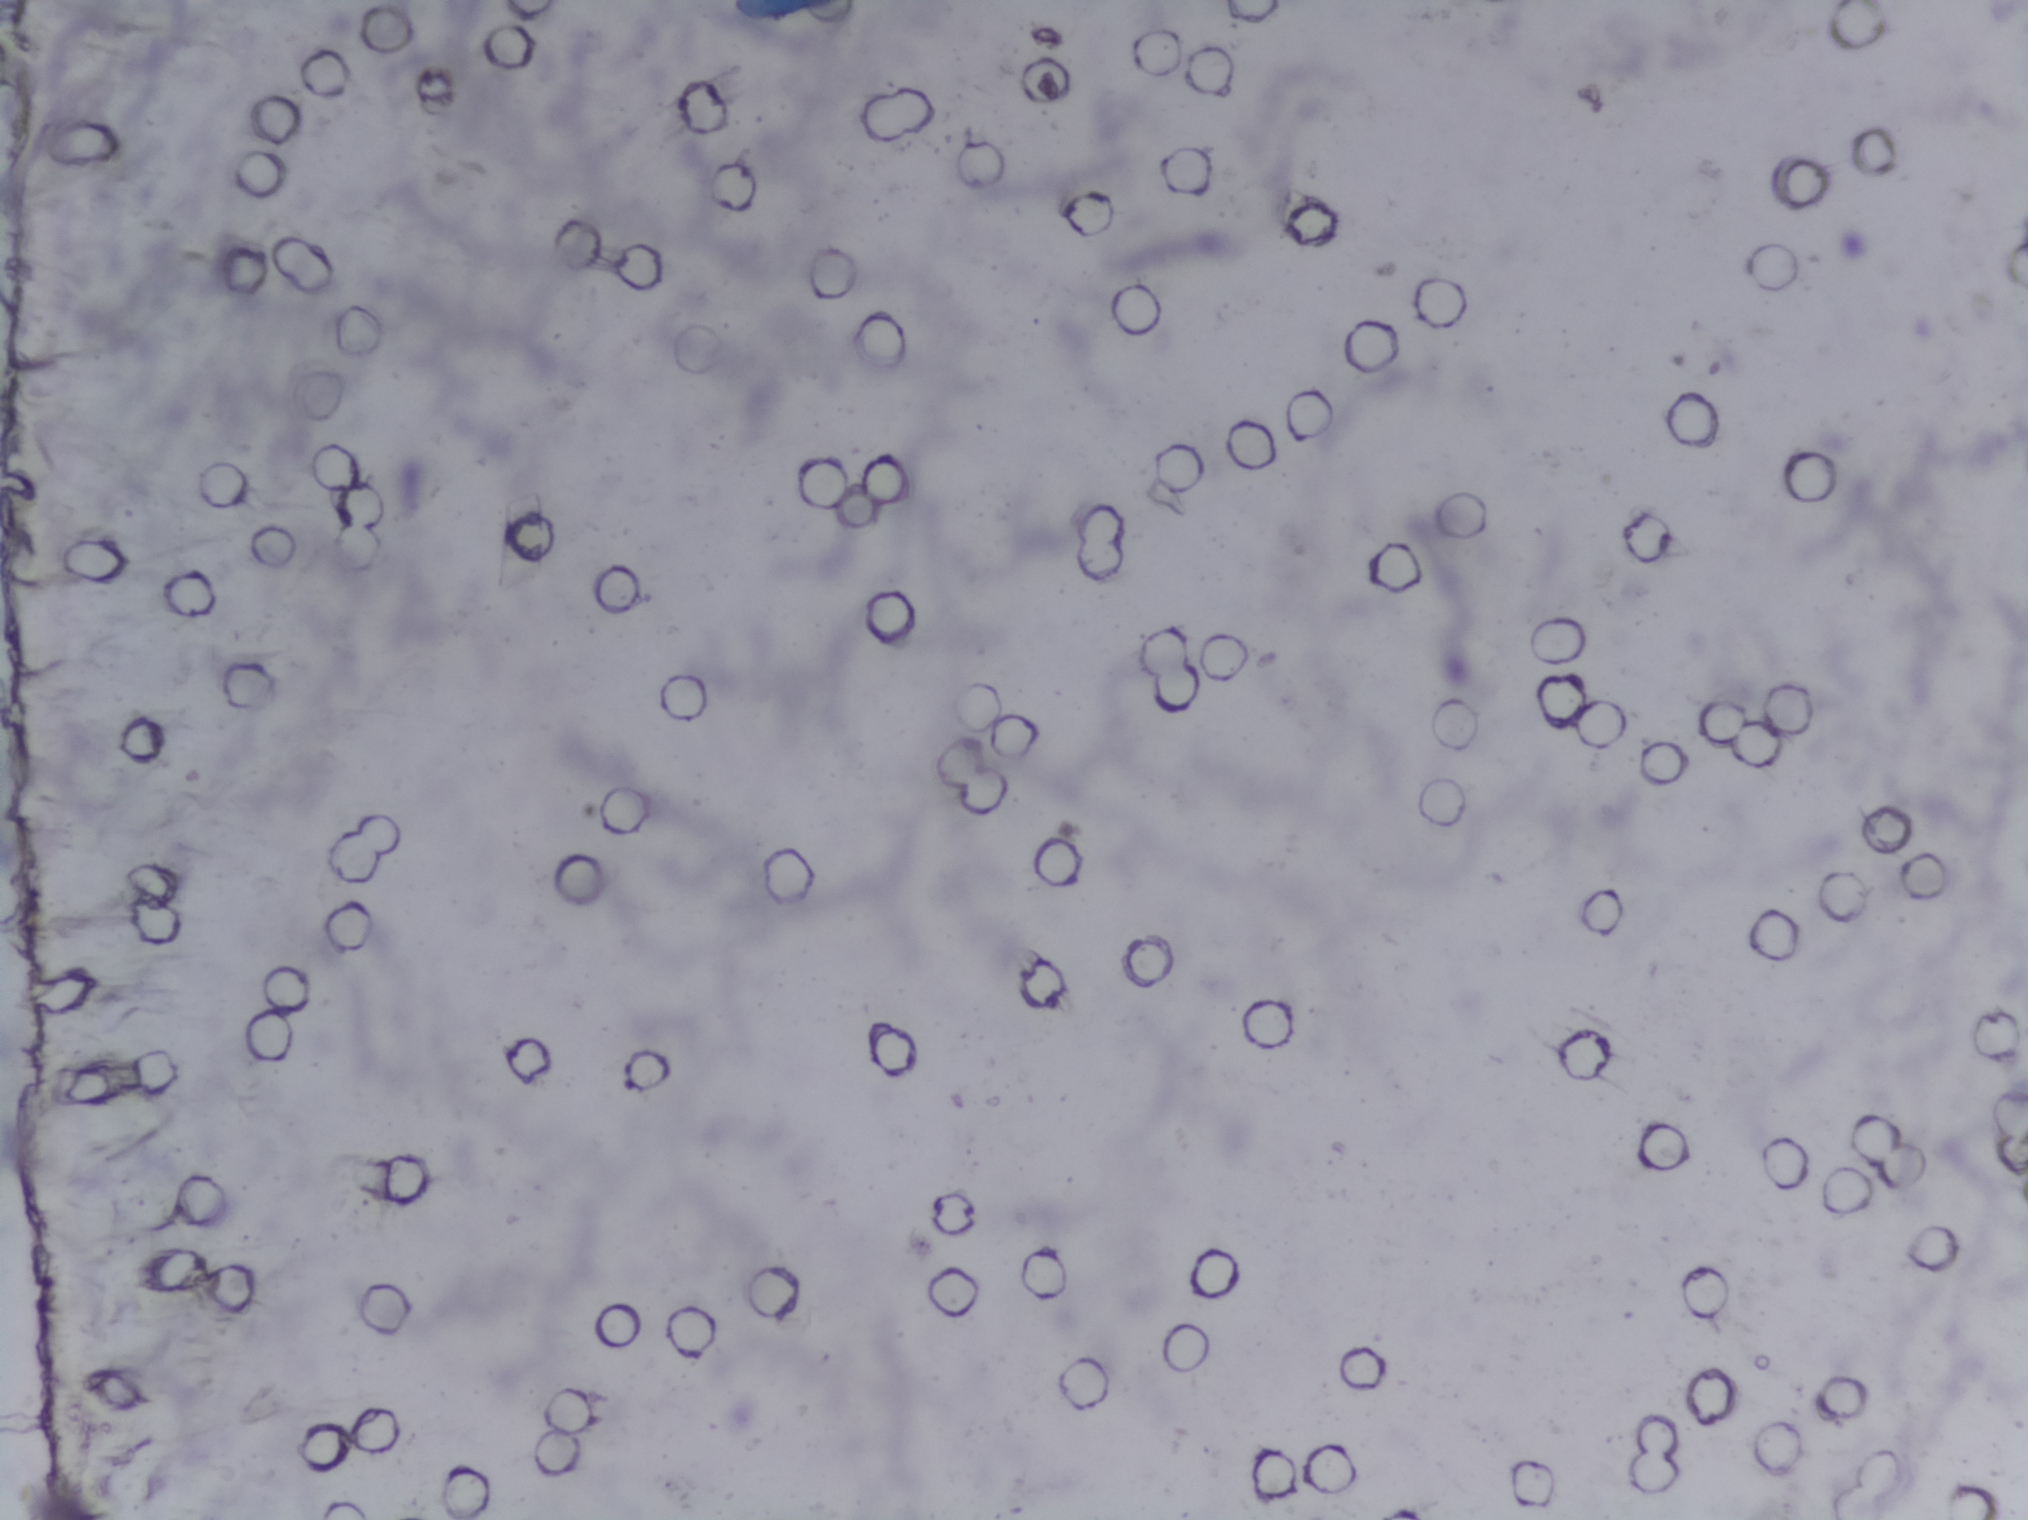
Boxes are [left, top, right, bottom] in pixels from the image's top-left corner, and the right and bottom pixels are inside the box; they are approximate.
The expert annotation marks no Schistosoma egg in this field of view.
Microscope photograph (4× objective) of a membrane that a urine sample was filtered through. Field of view: about 1.5 mm wide and 1.1 mm high.